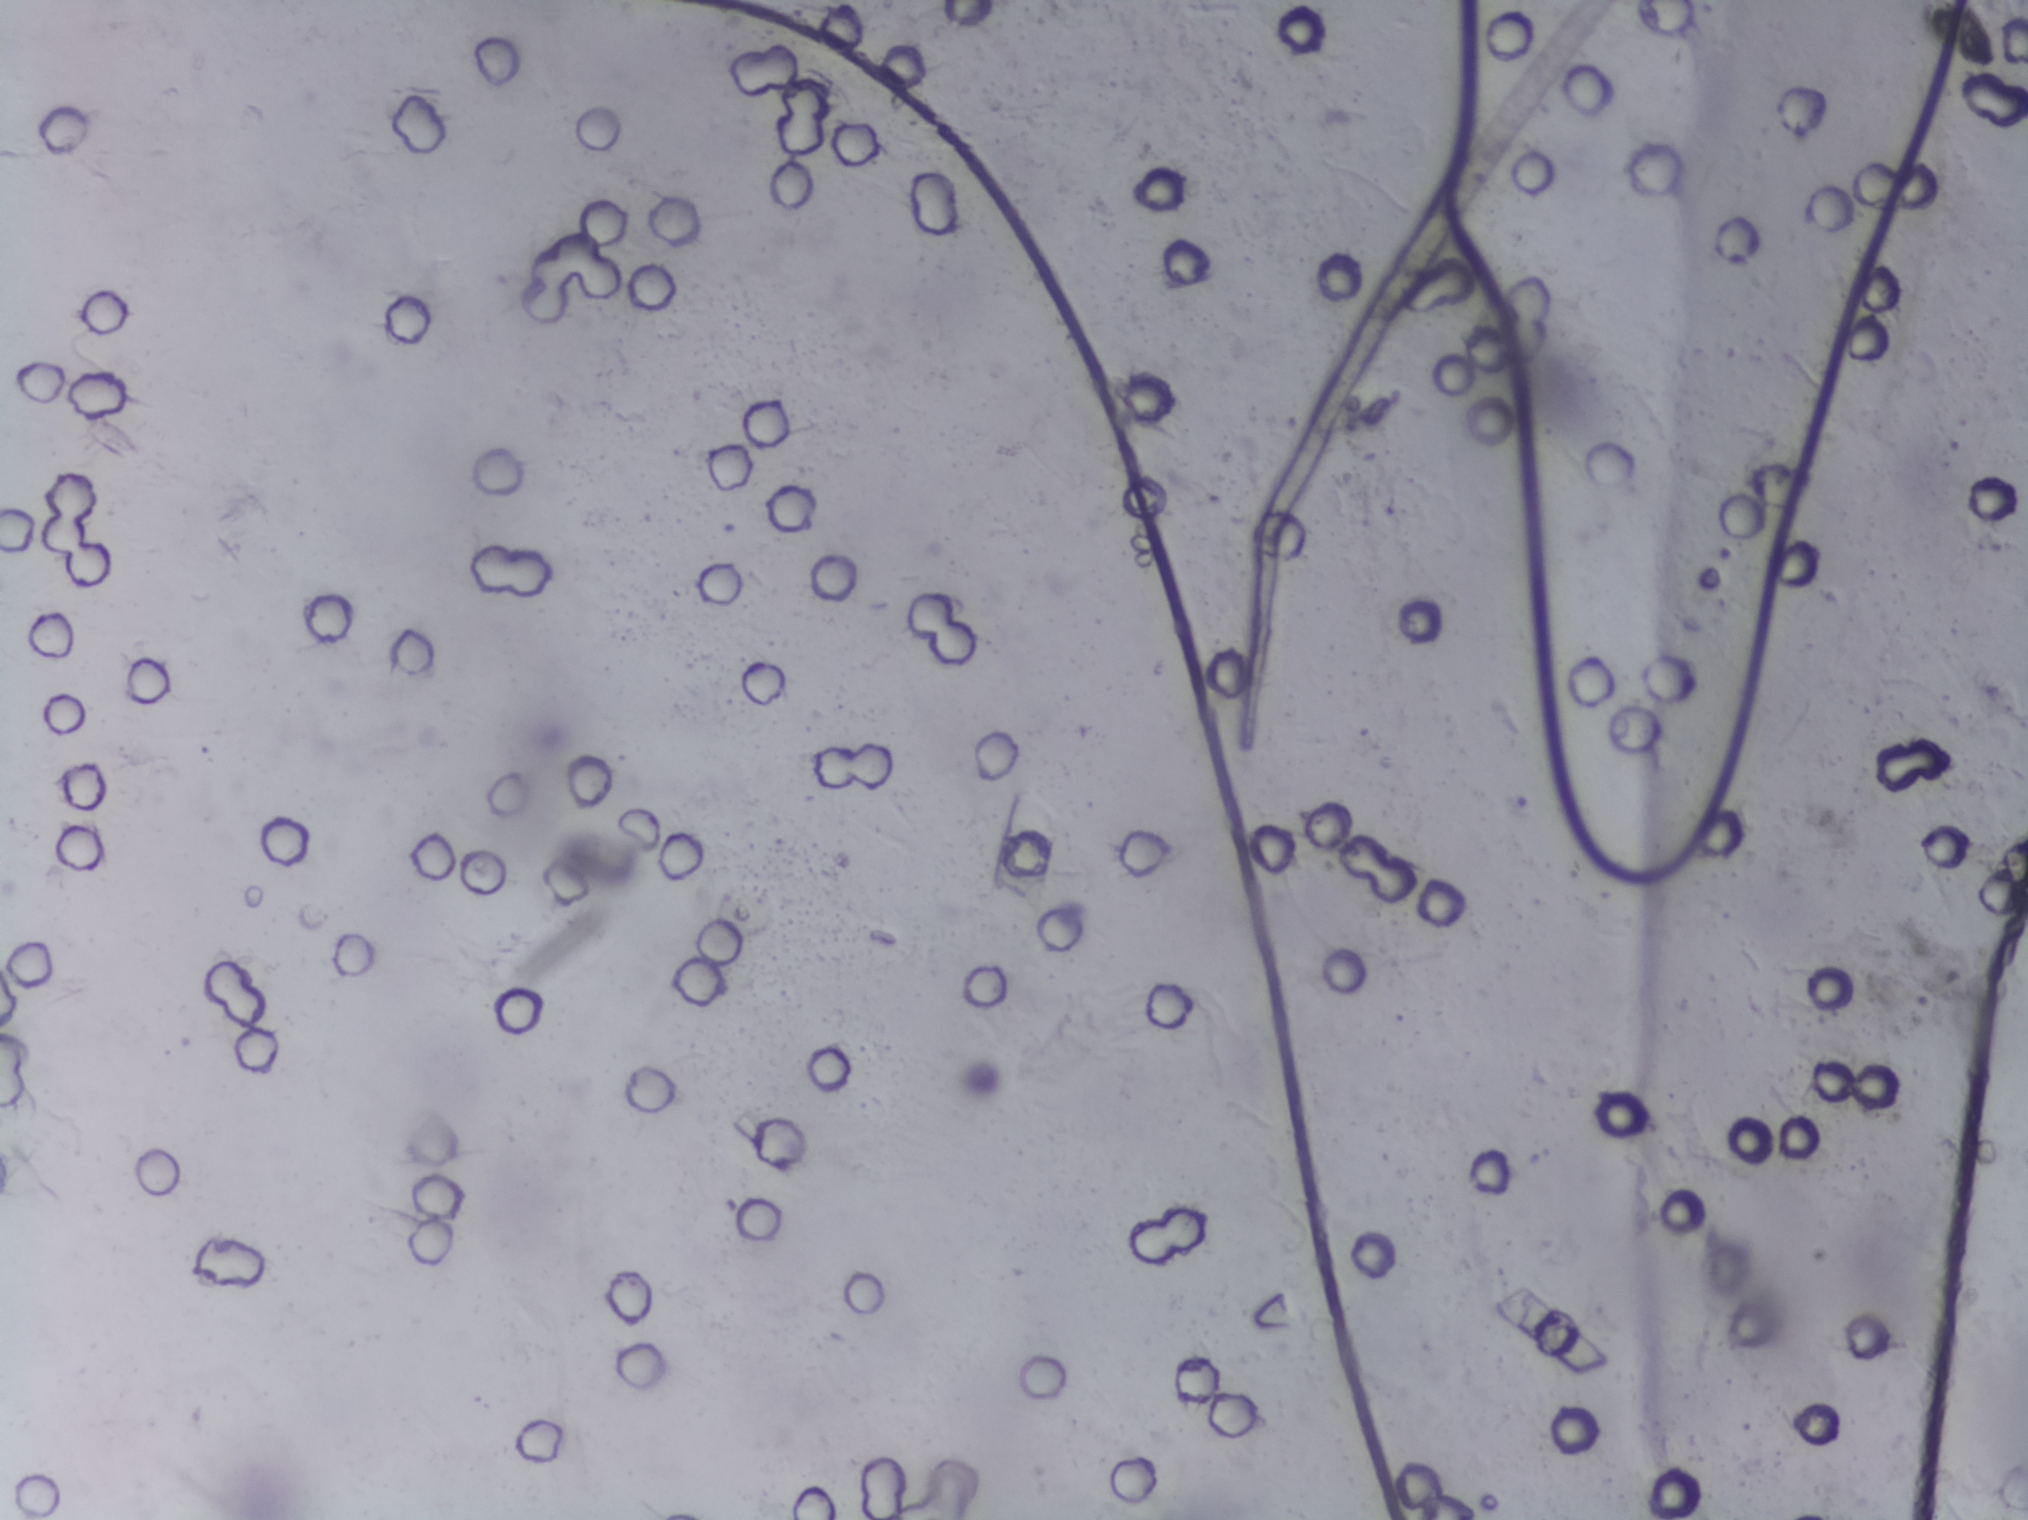
Photomicrograph of a urine filtration membrane, 4× objective. The field of view is about 1.5 mm × 1.1 mm.
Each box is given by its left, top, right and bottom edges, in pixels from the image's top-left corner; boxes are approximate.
The expert annotation outlines no Schistosoma egg in this image.